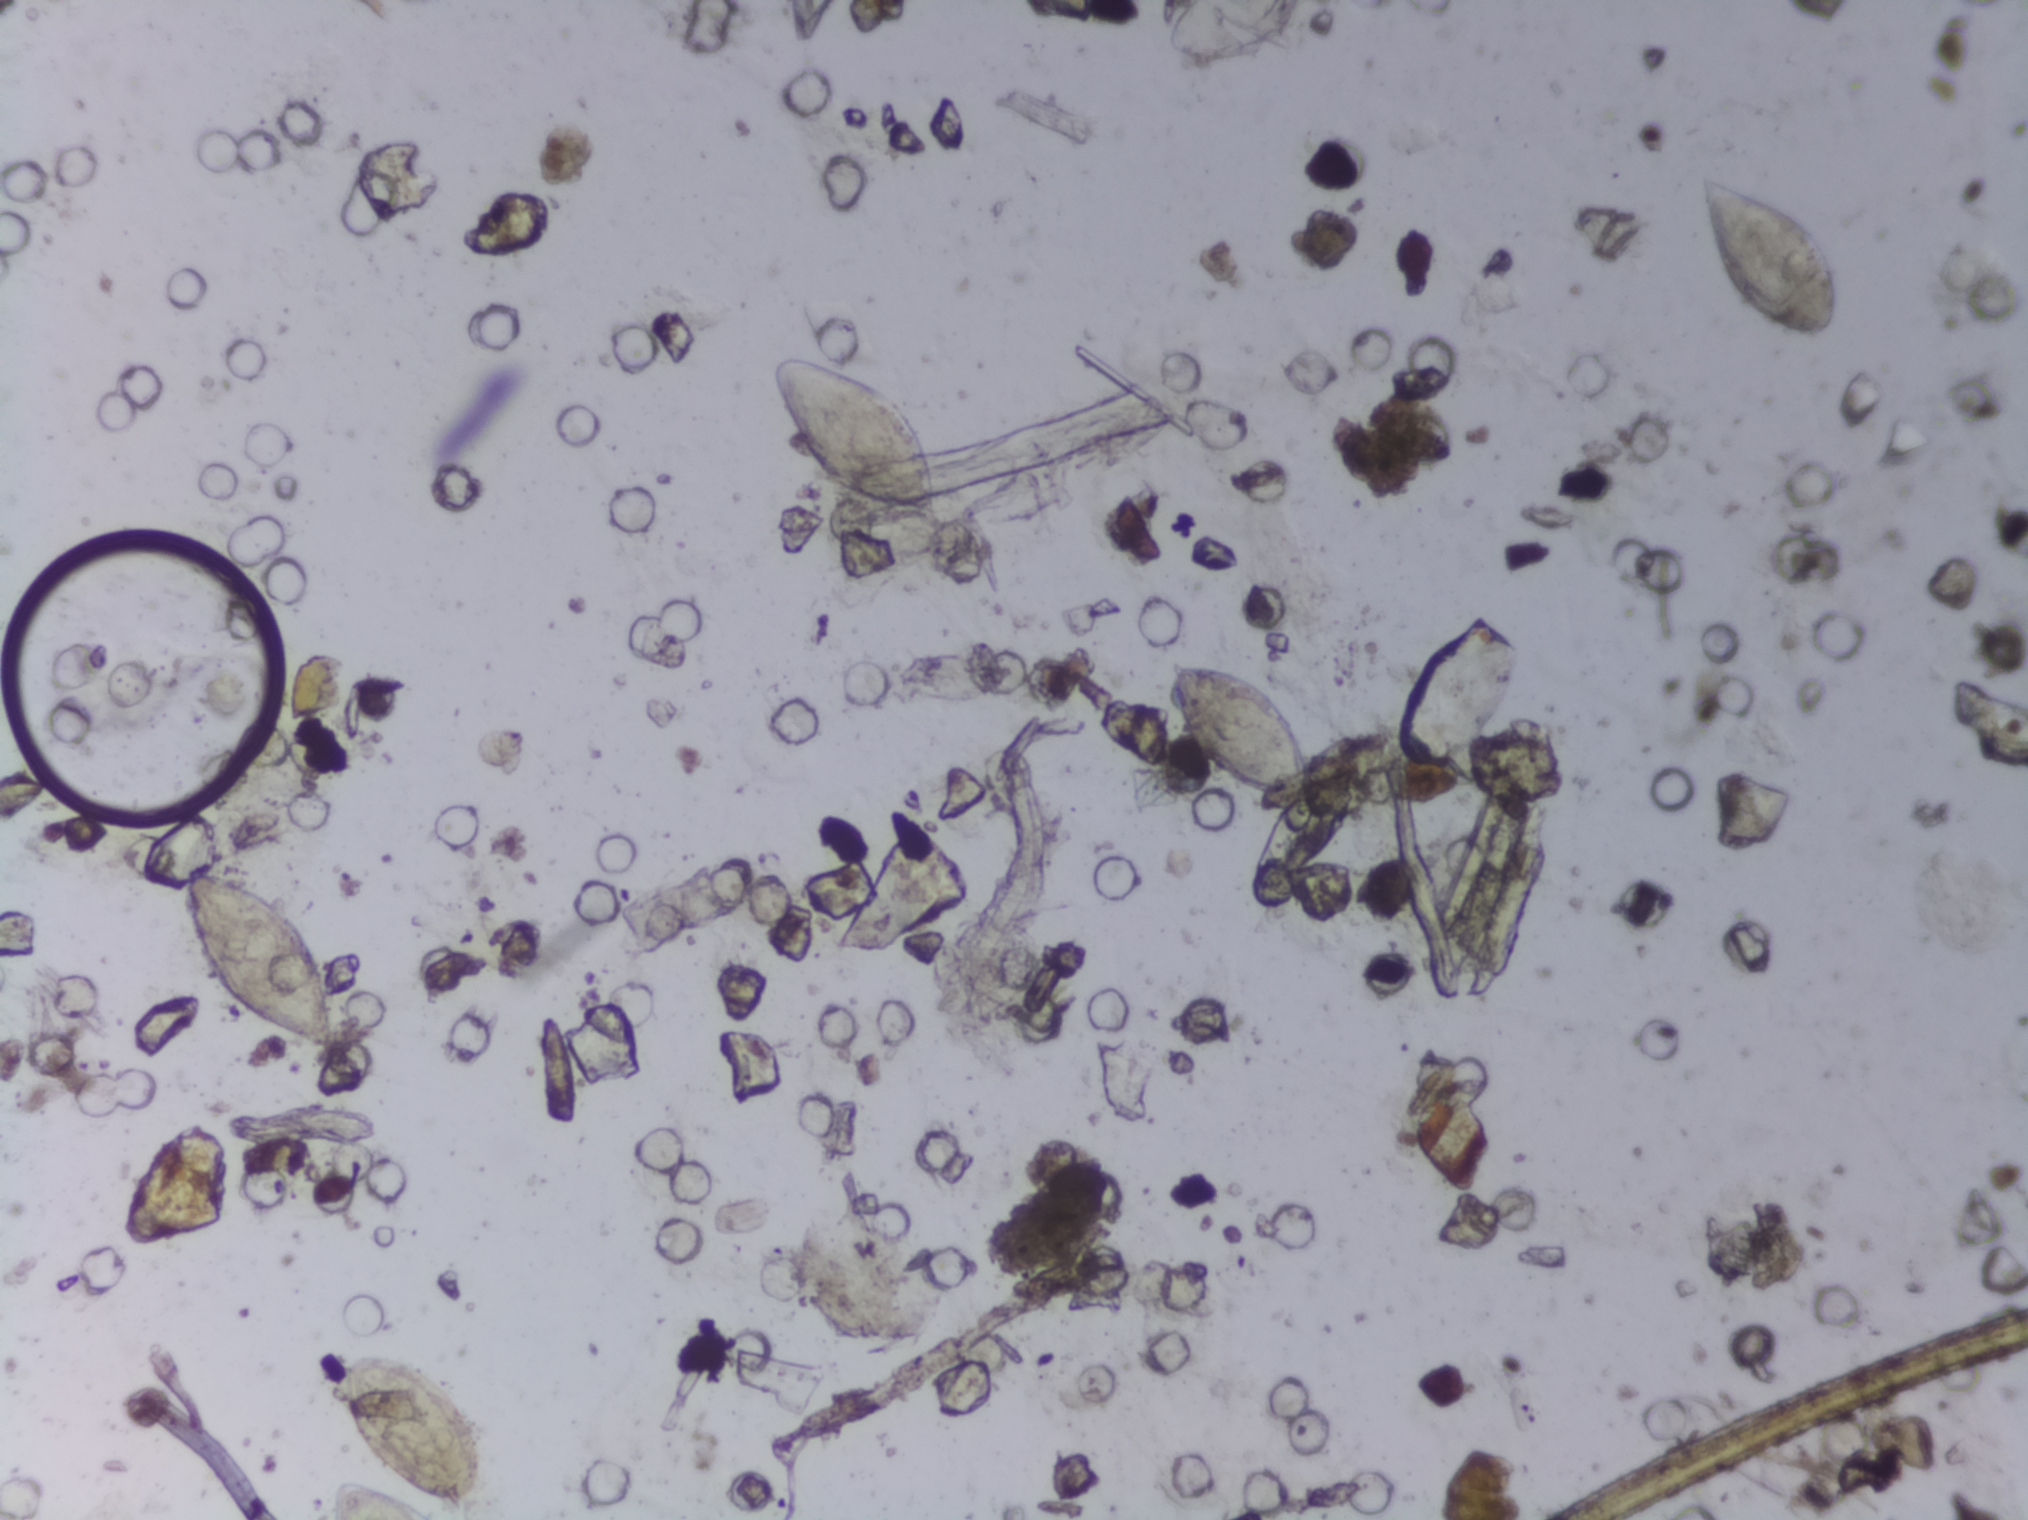
One field of view of a urine filter membrane, 4× objective, 2028 × 1520 pixels.
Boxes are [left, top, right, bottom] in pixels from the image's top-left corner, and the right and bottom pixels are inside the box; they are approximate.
{"schistosoma_egg_areas_xyxy_px": [[184, 869, 342, 1058], [327, 1478, 438, 1519], [335, 1352, 484, 1509], [774, 351, 945, 522], [1160, 0, 1311, 67], [1167, 655, 1313, 807], [1697, 171, 1840, 340]]} Area 2 reaches the bottom edge of the frame. Area 5 reaches the top edge of the frame.
Marked pixels, not the boxes around them: about 3.0% of the image. Eggs that touch can end up inside the same outlined area.